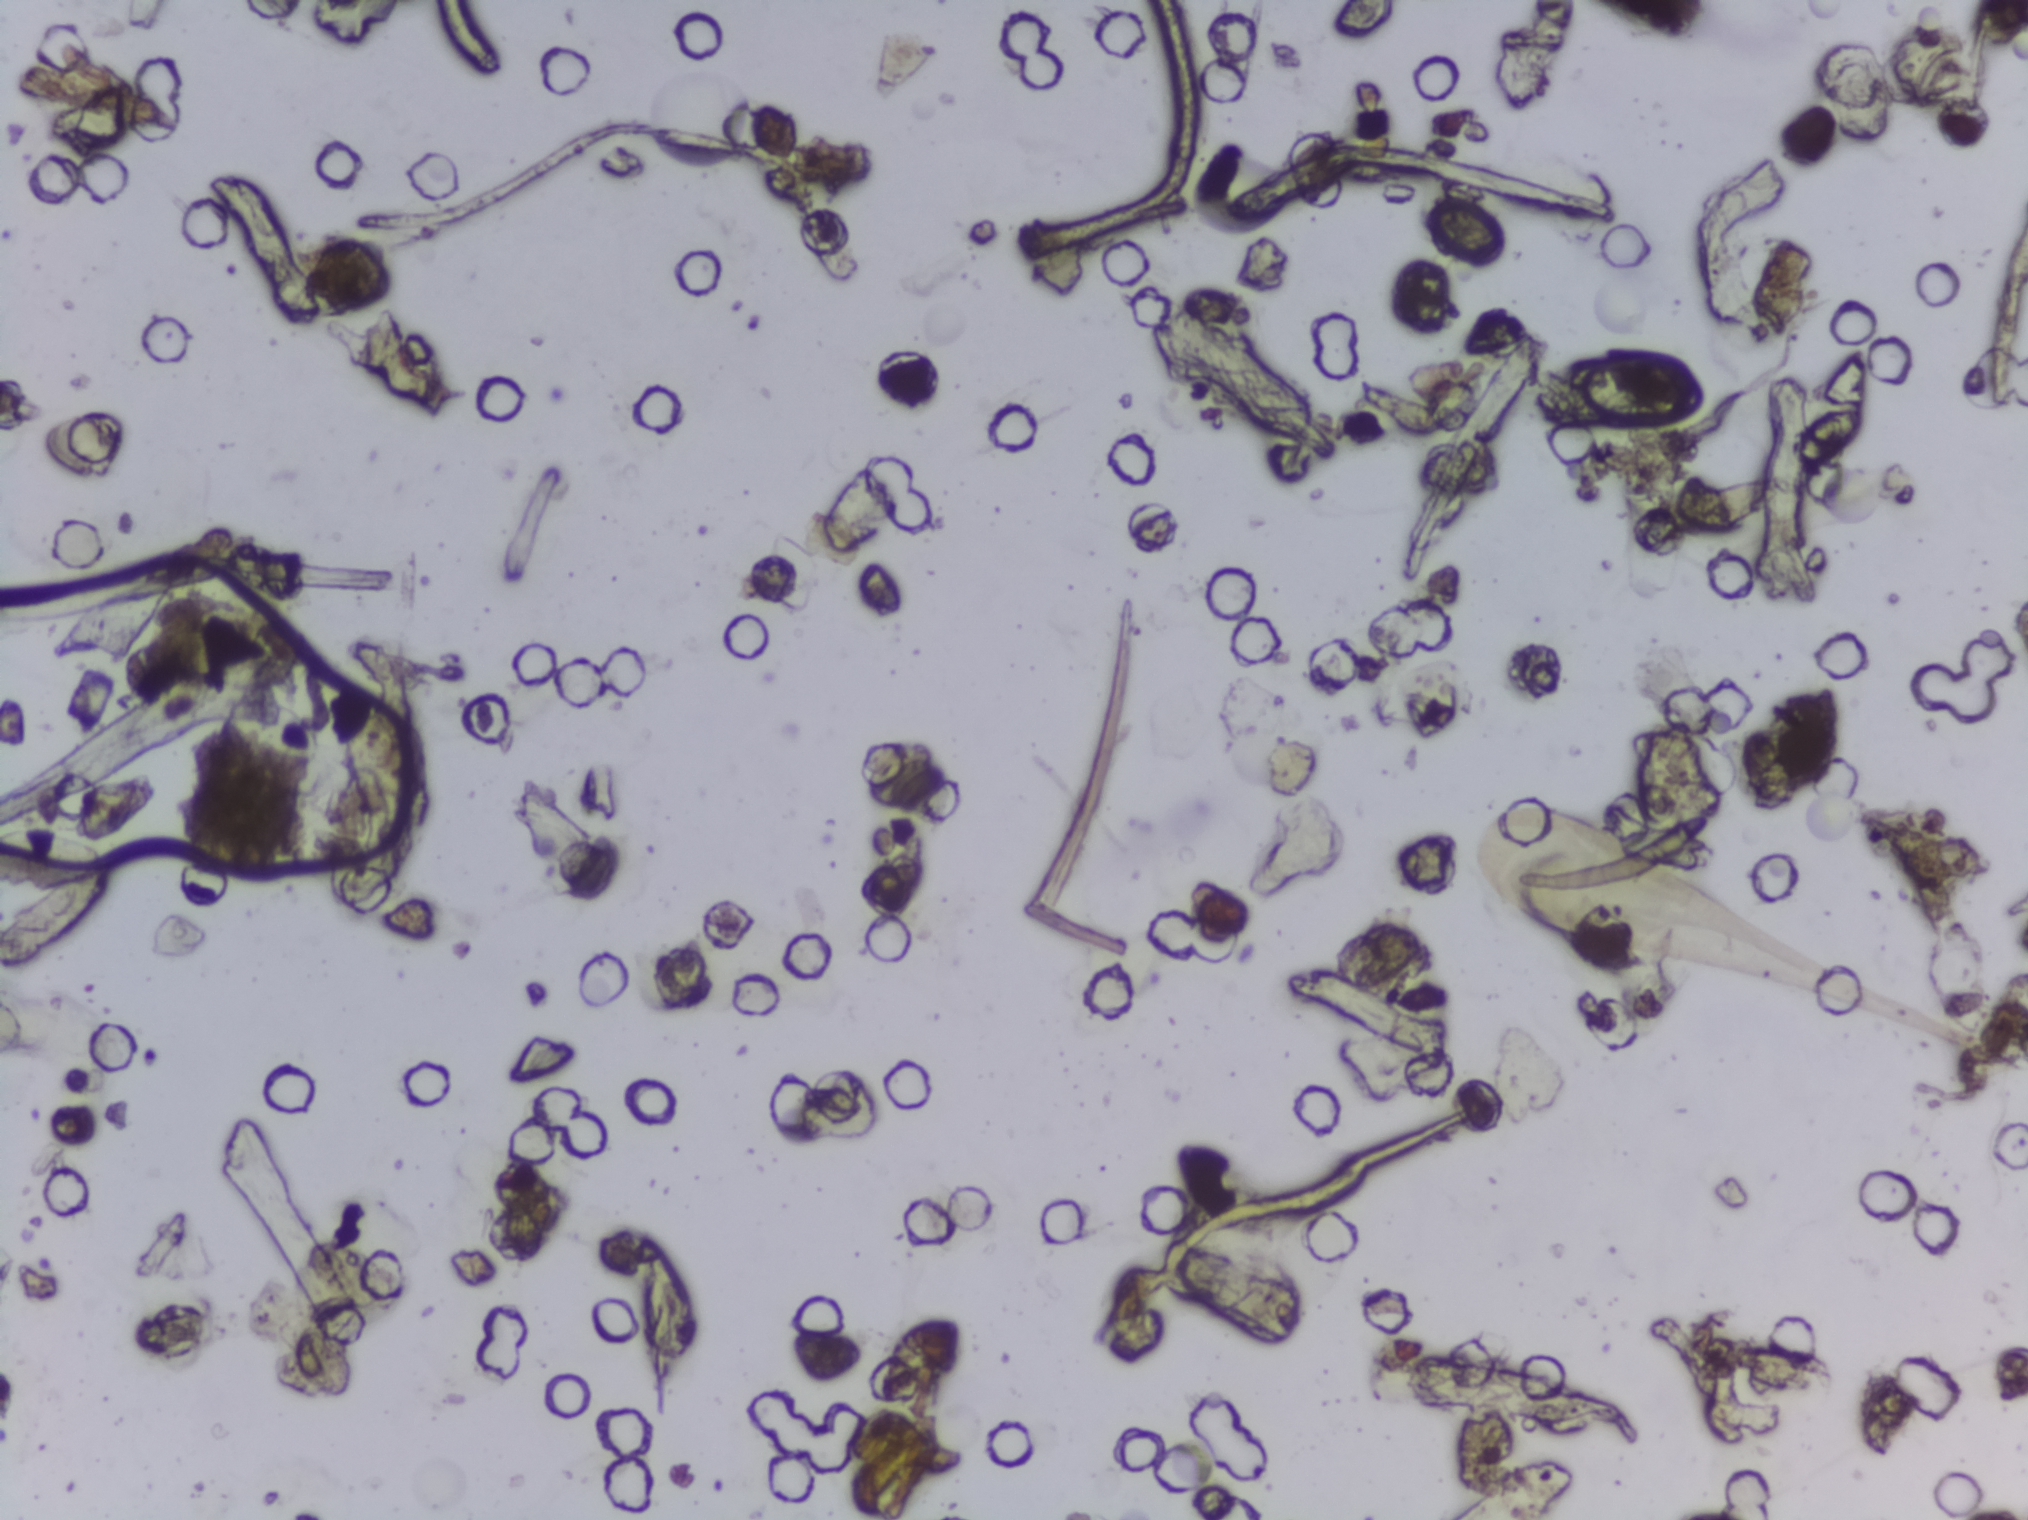
Photograph from an automated digital microscope: urine filter membrane, 4× objective.
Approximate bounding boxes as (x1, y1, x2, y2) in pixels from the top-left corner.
The expert annotation outlines no Schistosoma egg in this image.